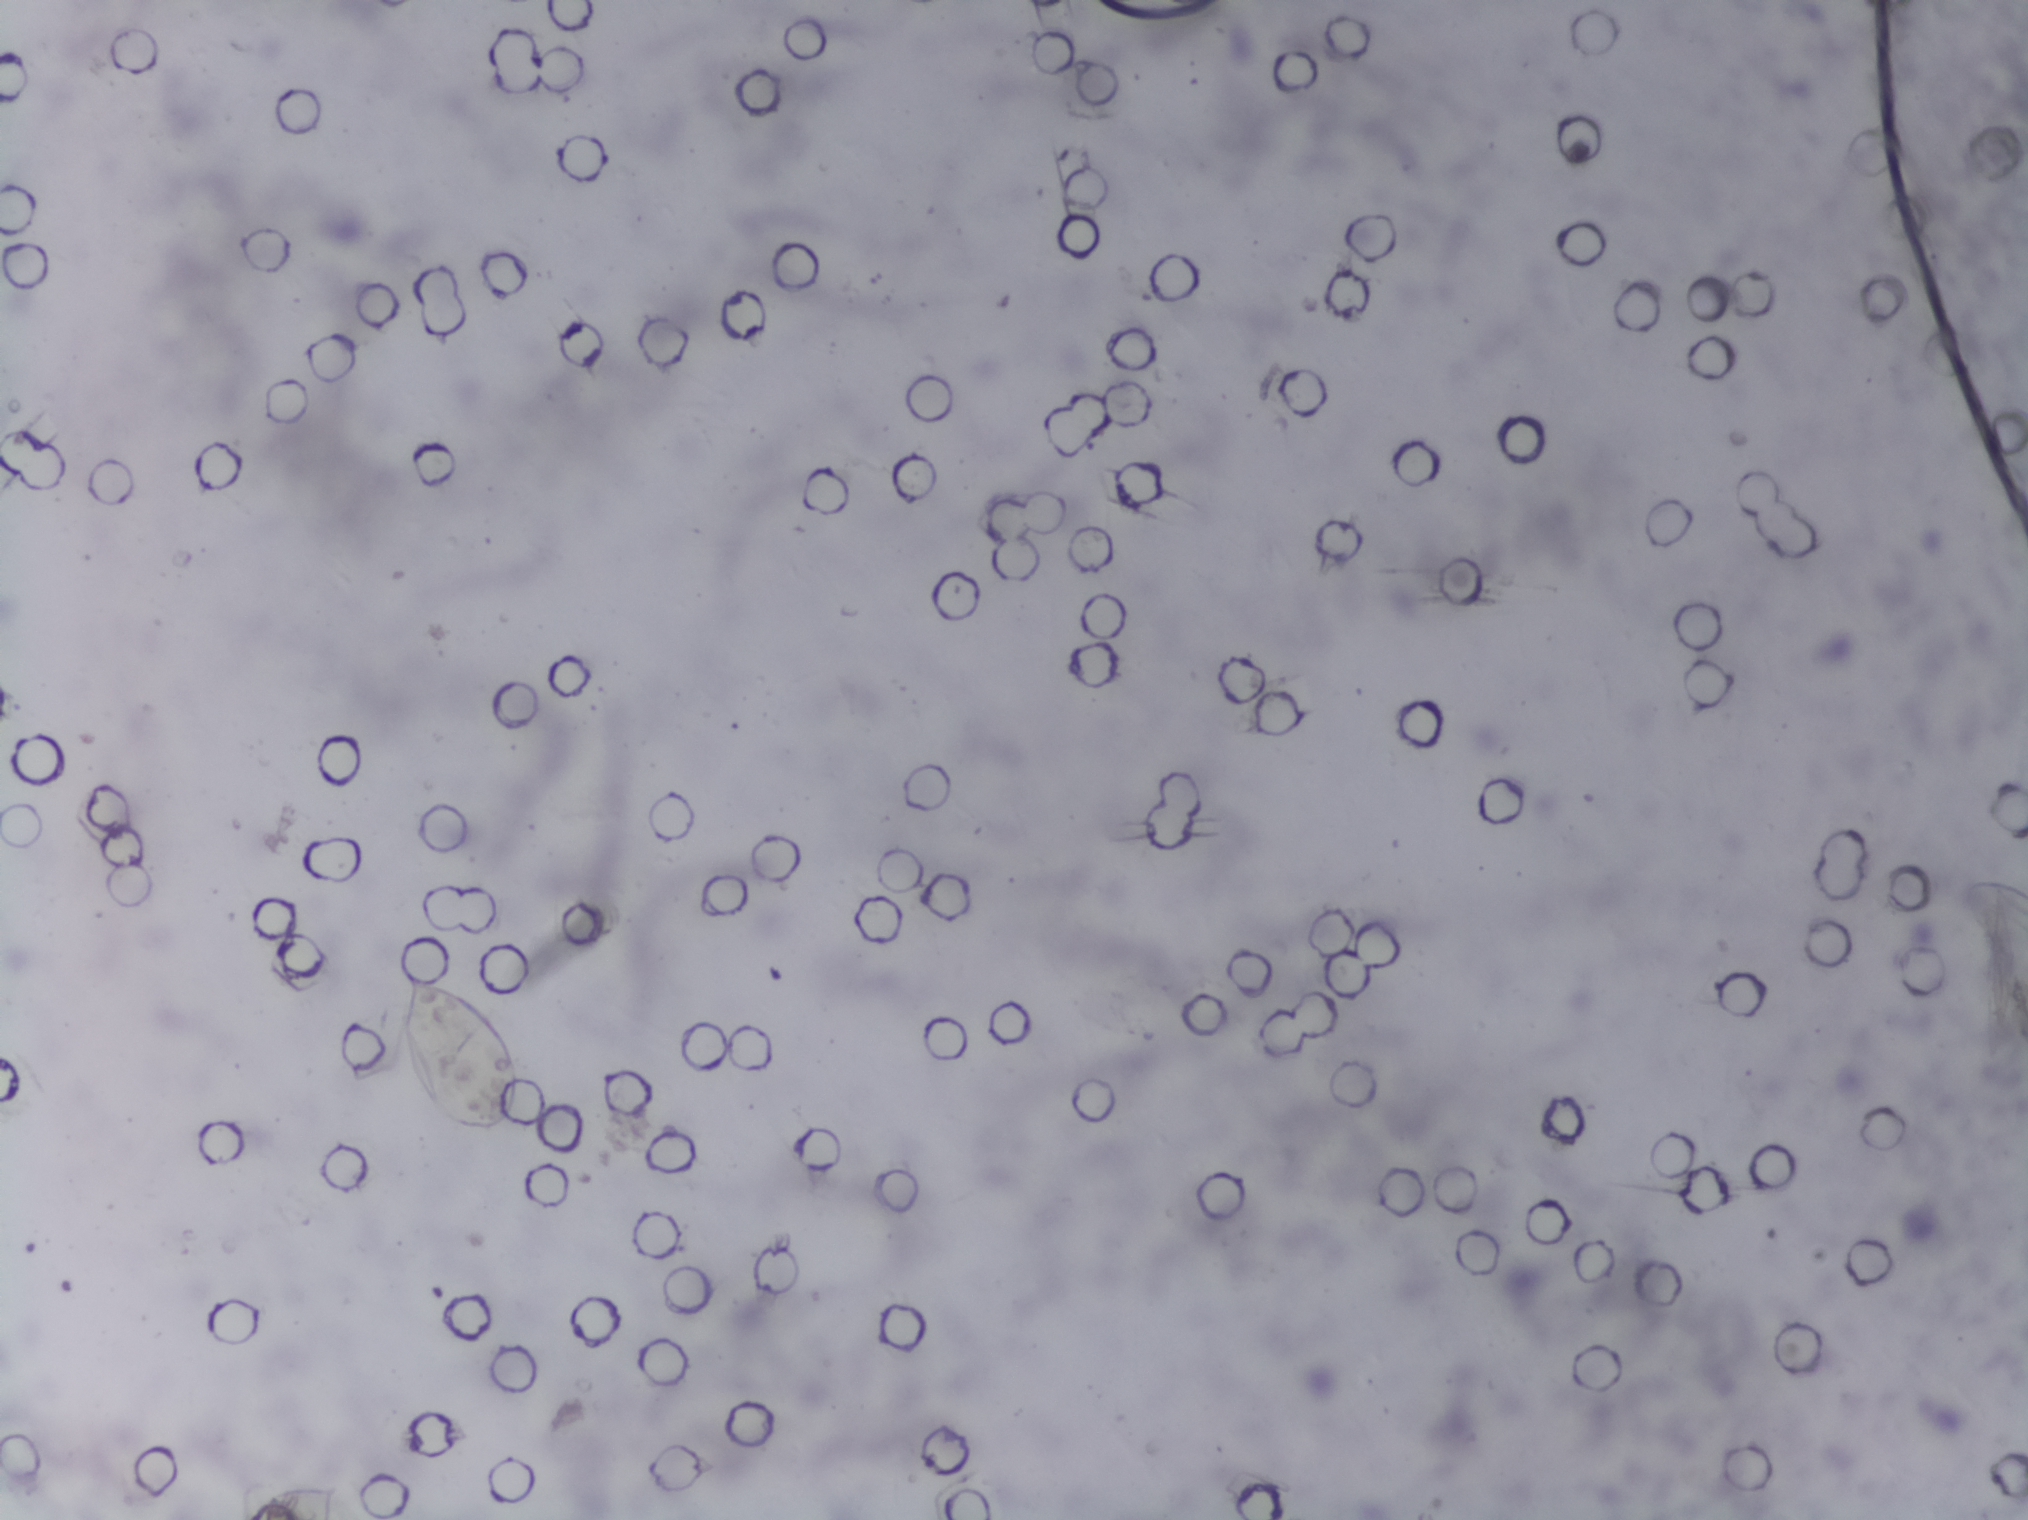
Photograph from an automated digital microscope: urine filter membrane, 4× objective.
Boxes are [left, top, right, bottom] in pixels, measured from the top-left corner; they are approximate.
Schistosoma egg areas, outlined: [400, 972, 523, 1131]. The marked pixels themselves, not the box around them, cover about 0.4% of the image. Eggs that touch can end up inside the same outlined area.